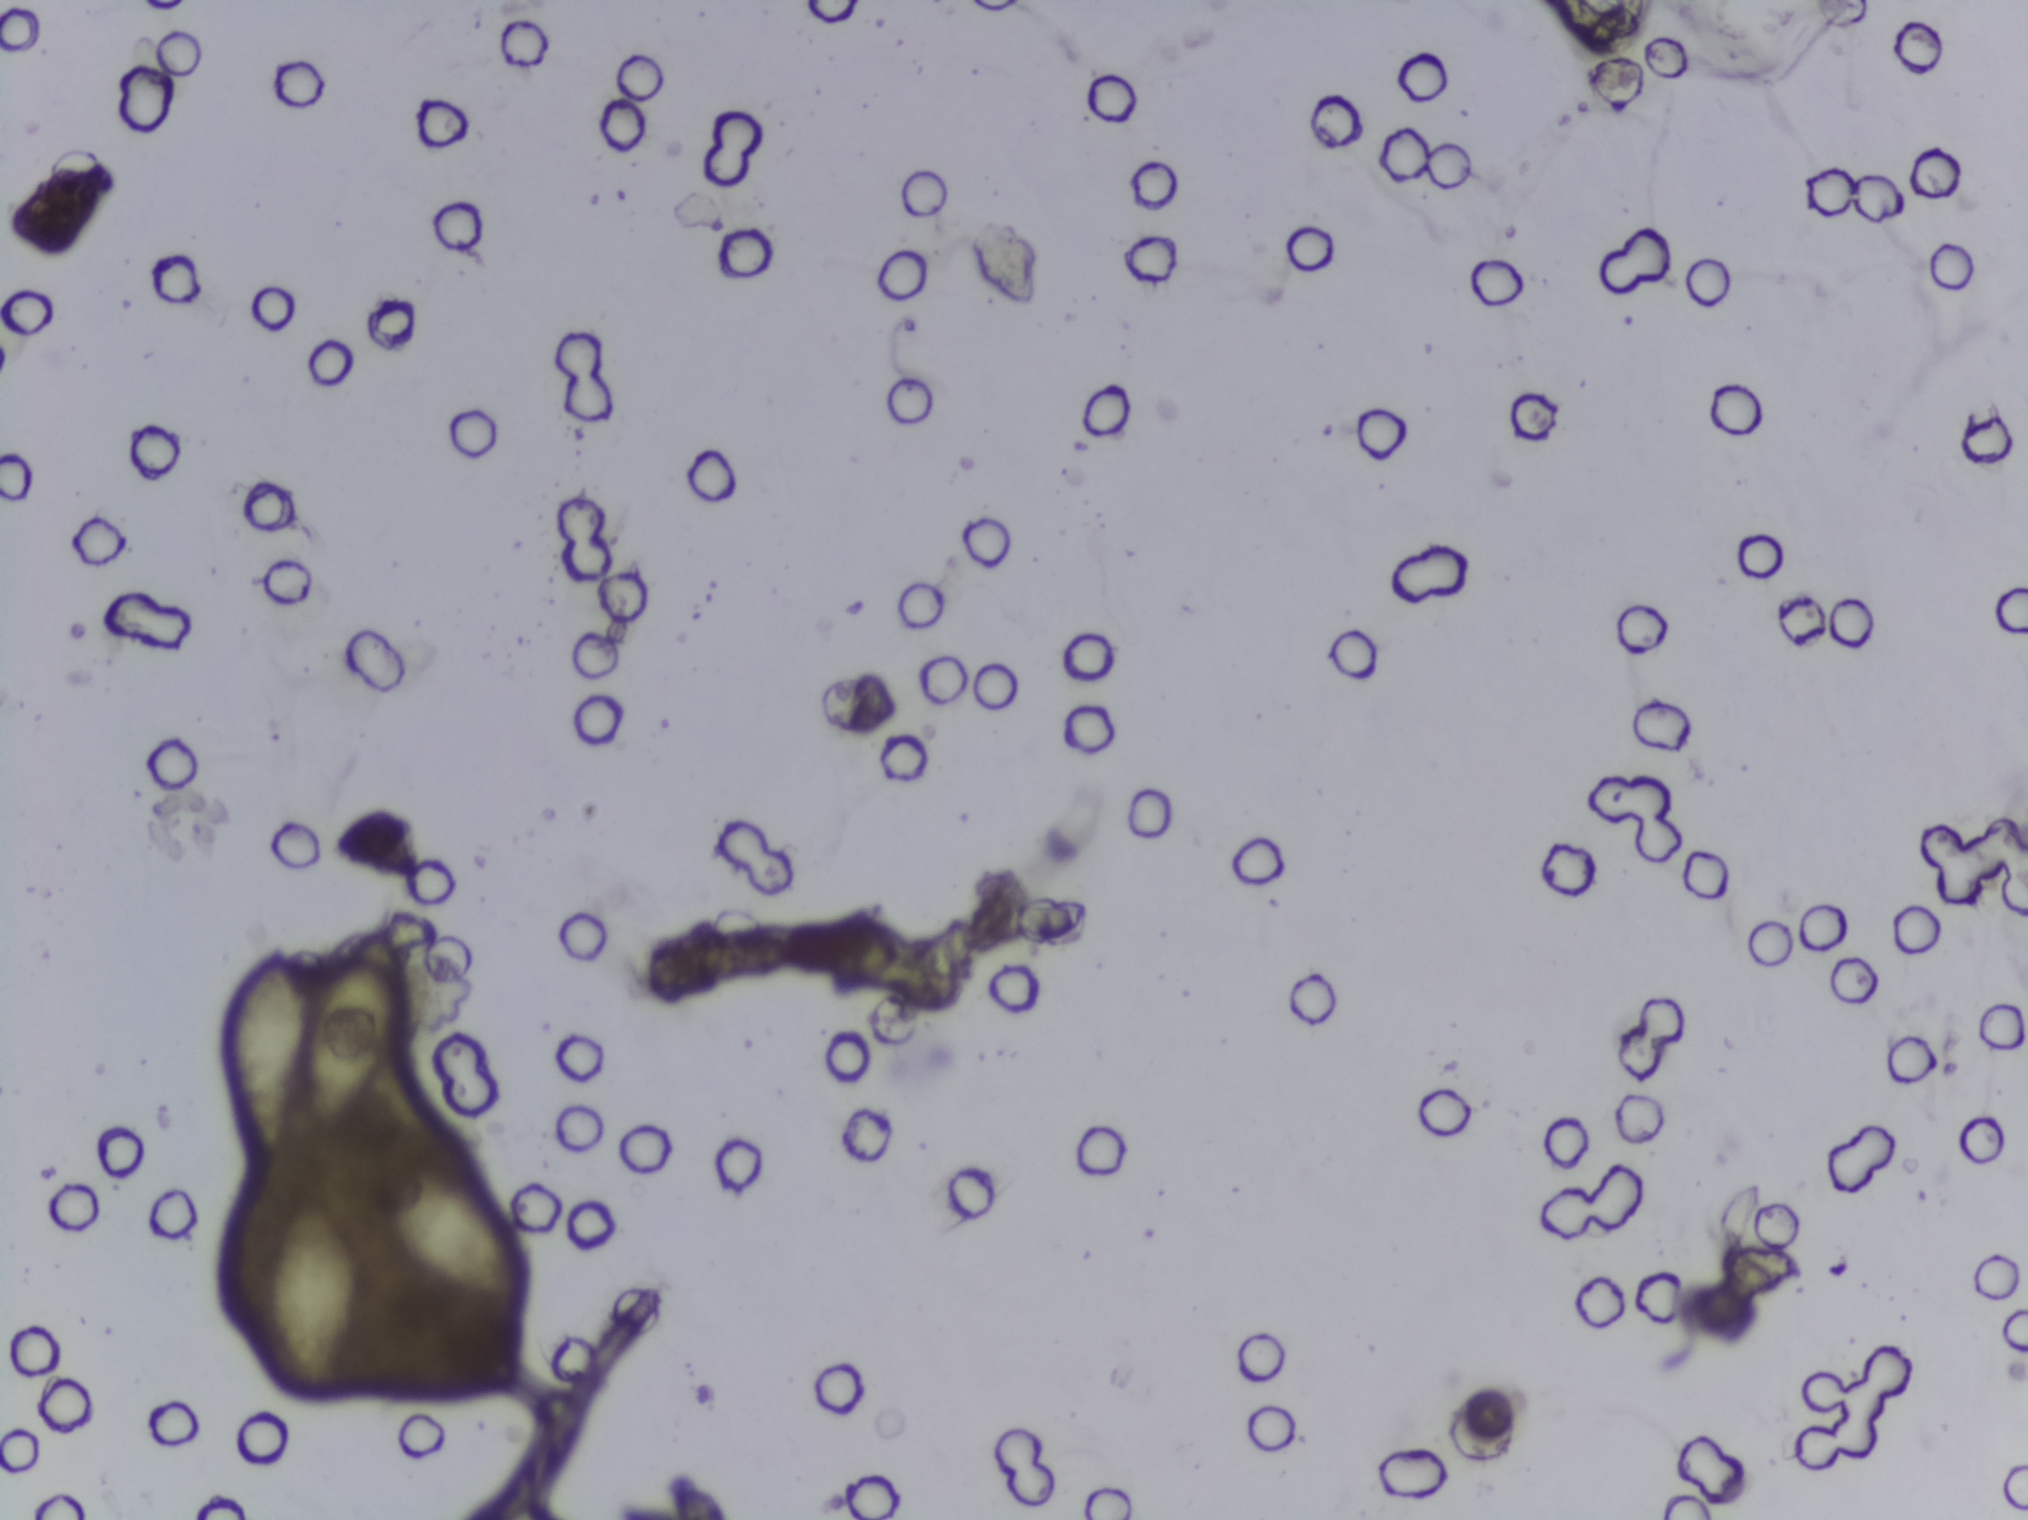
Photomicrograph of a urine filtration membrane, 4× objective. Field of view: about 1.5 mm wide and 1.1 mm high.
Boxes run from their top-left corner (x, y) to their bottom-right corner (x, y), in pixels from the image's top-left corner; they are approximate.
Schistosoma eggs are outlined in three areas of this image, listed from left to right: (223, 906) to (407, 1156); (273, 1185) to (360, 1402); (387, 1159) to (530, 1305). An outlined area can hold more than one egg.